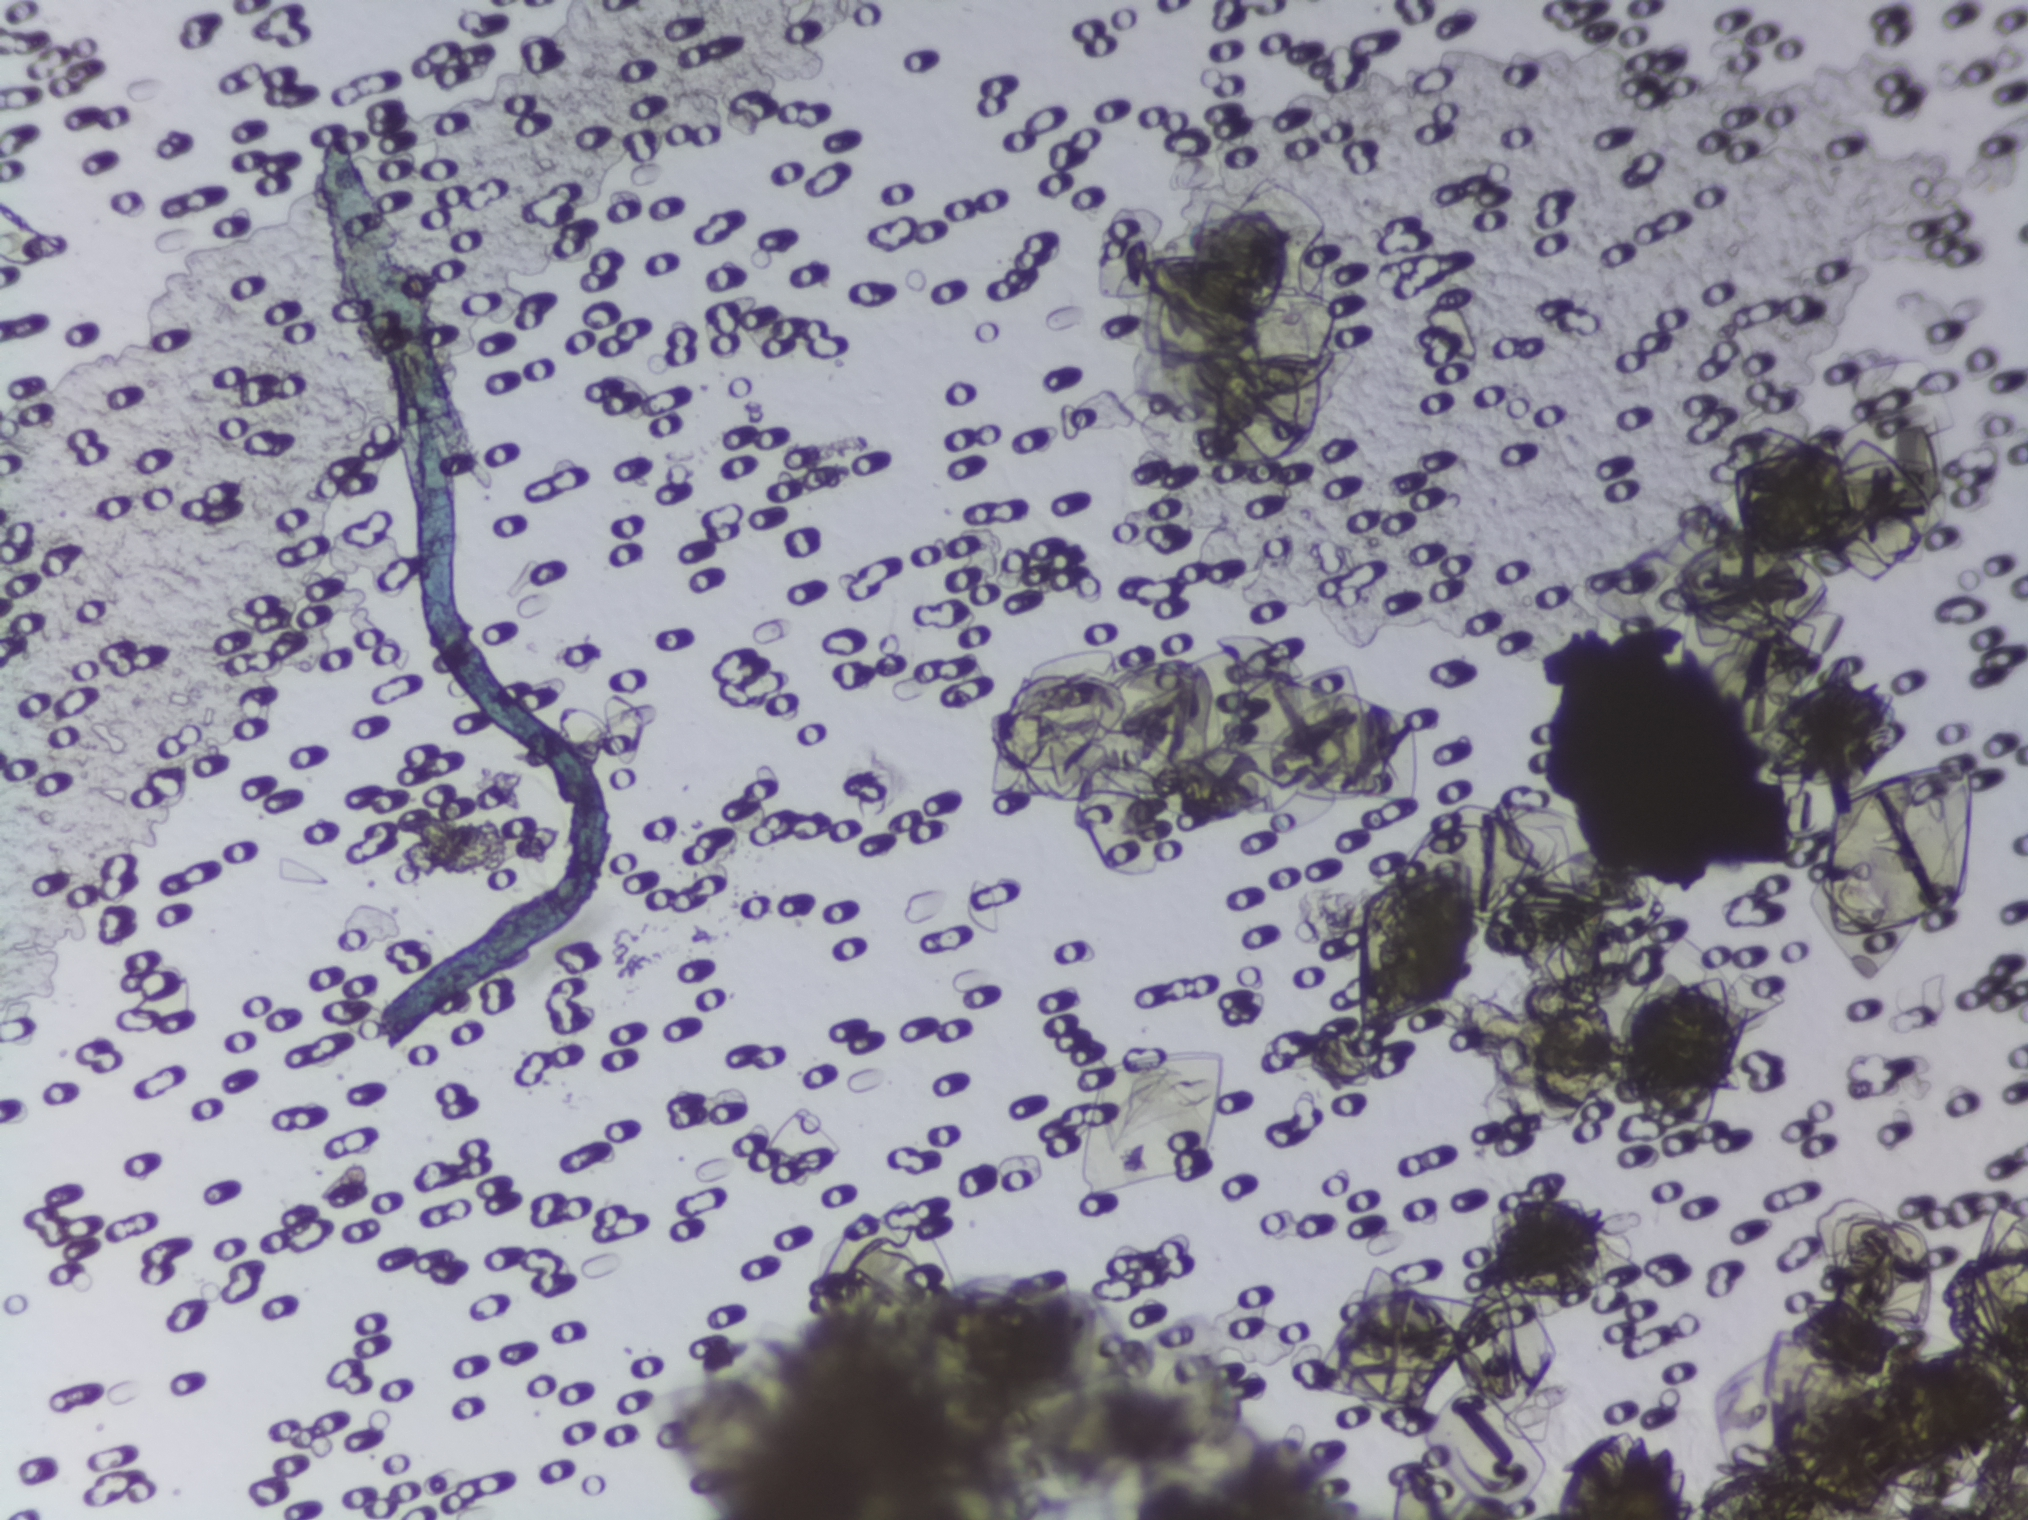
Urine filtration membrane under a 4× objective, photographed by an automated digital microscope.
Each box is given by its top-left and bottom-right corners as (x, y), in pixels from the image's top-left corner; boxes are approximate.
Outlined Schistosoma egg areas, left to right:
1. top-left (1478, 875), bottom-right (1622, 958)
2. top-left (1531, 1001), bottom-right (1616, 1127)
3. top-left (1749, 676), bottom-right (1915, 785)
A single outlined area may contain several eggs.